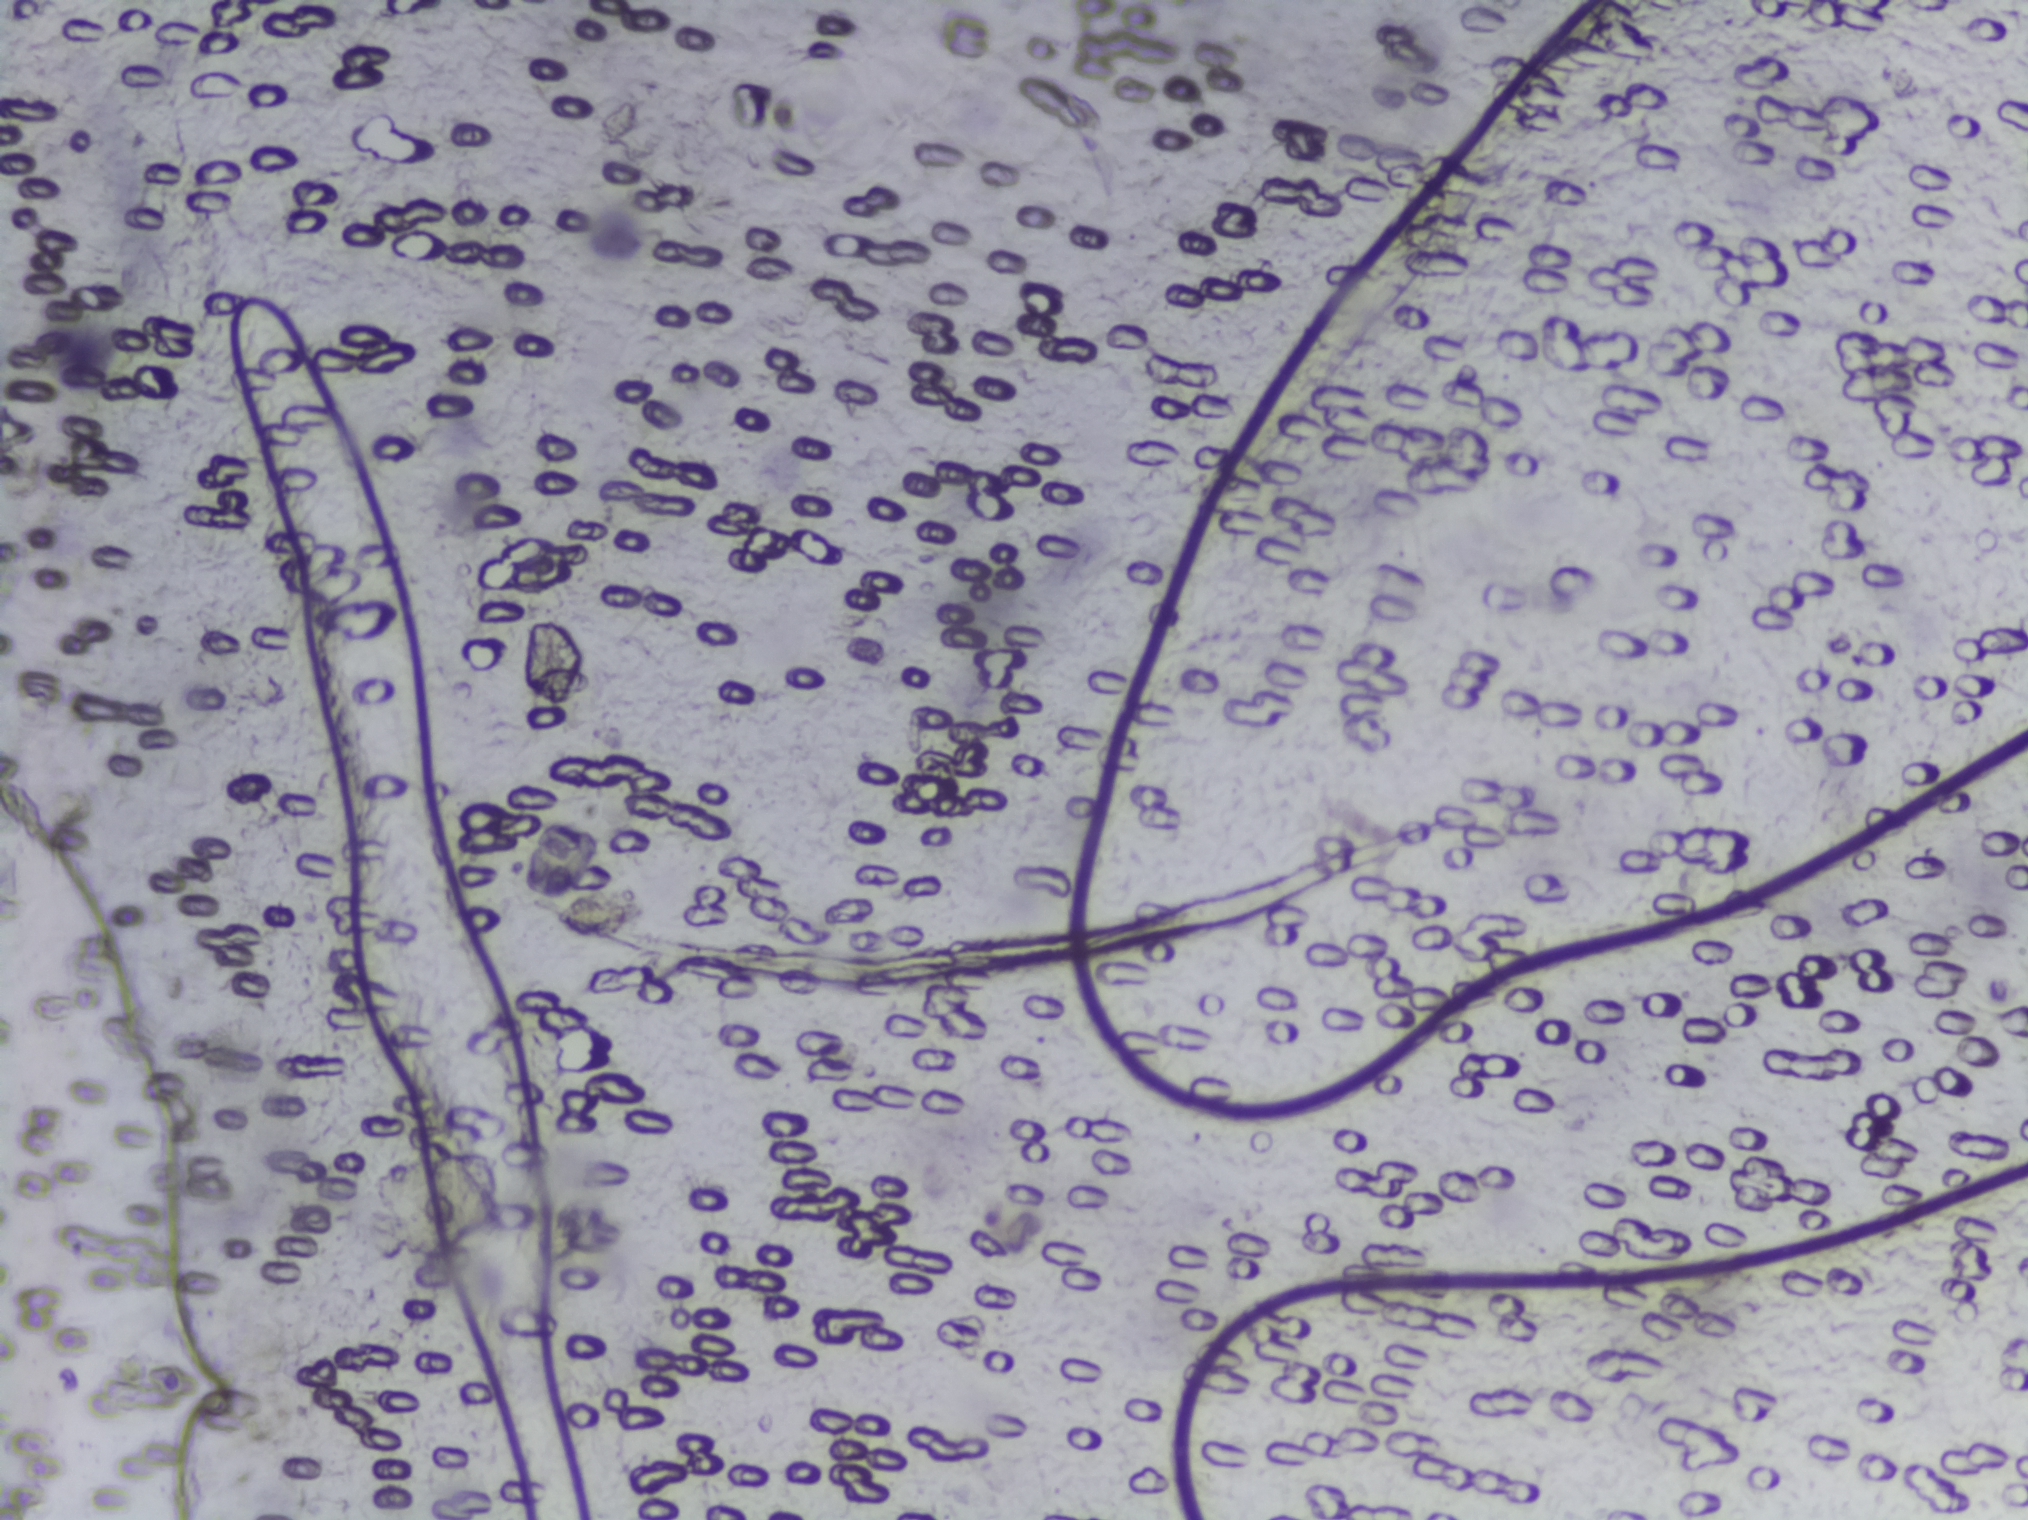
Urine filter membrane photographed through a 4× microscope objective. The image covers about 1.5 × 1.1 mm of the membrane.
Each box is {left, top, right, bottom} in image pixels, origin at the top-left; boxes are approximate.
Schistosoma eggs: none outlined.